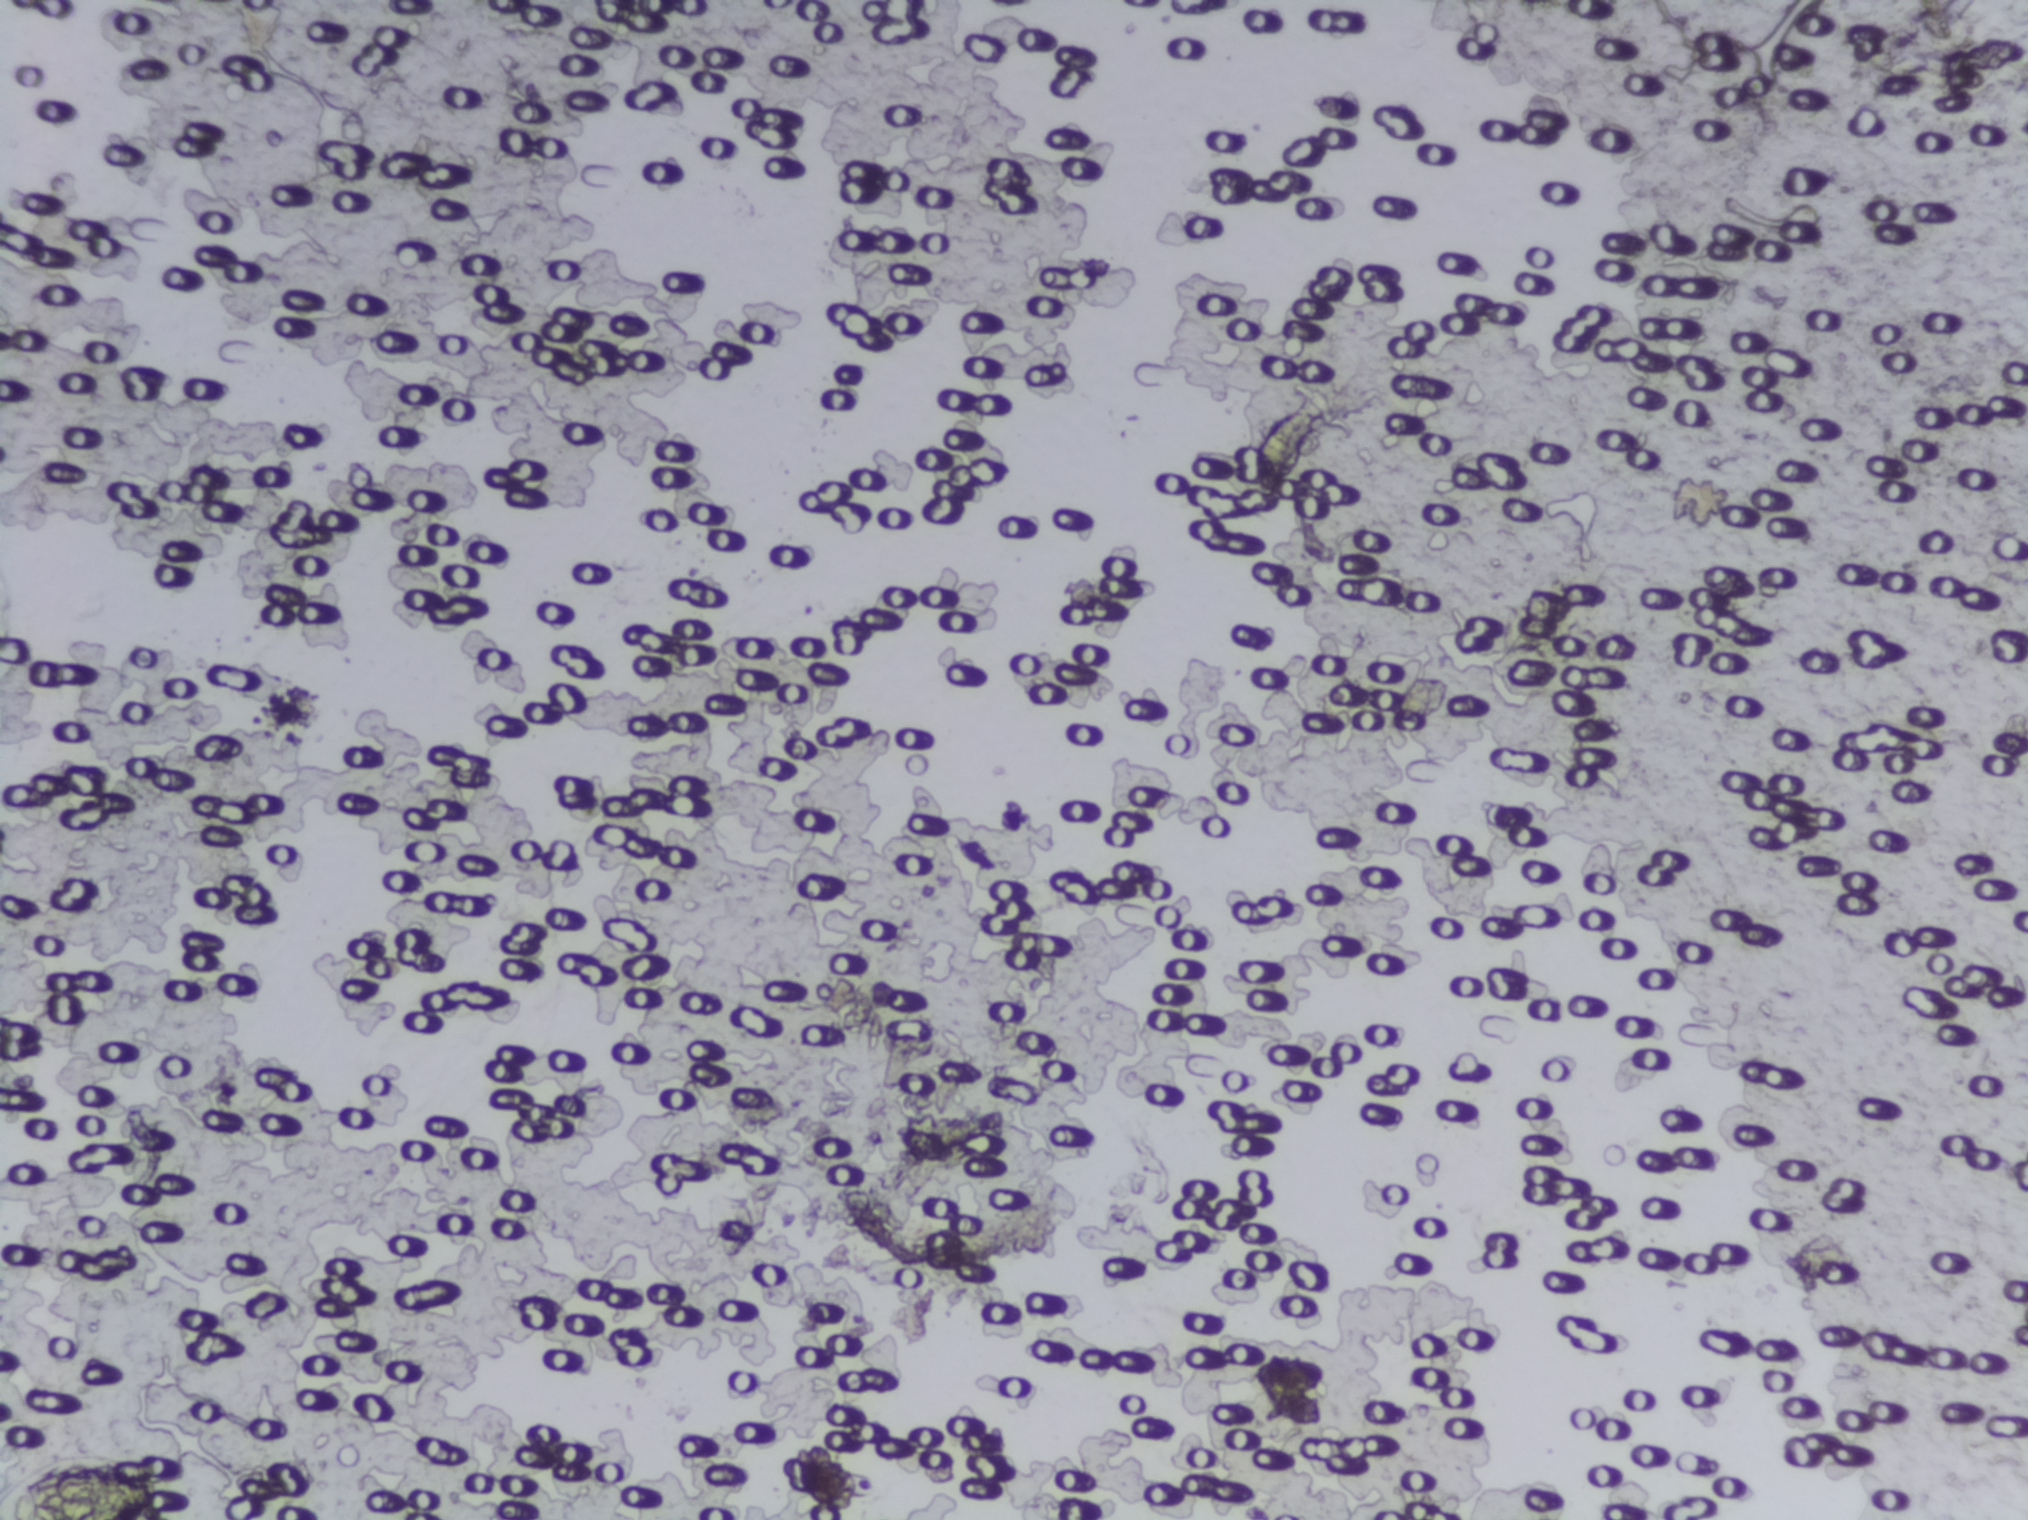
One field of view of a urine filter membrane, 4× objective, 2028 × 1520 pixels. The image covers about 1.5 × 1.1 mm of the membrane.
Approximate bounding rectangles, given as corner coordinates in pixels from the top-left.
Areas outlined as Schistosoma eggs:
1. (x1=5, y1=1452, x2=173, y2=1519) (reaching the bottom edge of the frame)
An outlined area can hold more than one egg. Any one outlined egg may, rarely, be S. mansoni rather than S. haematobium.